One field of view of a urine filter membrane, 4× objective, 2028 × 1520 pixels. The field of view is about 1.5 mm × 1.1 mm.
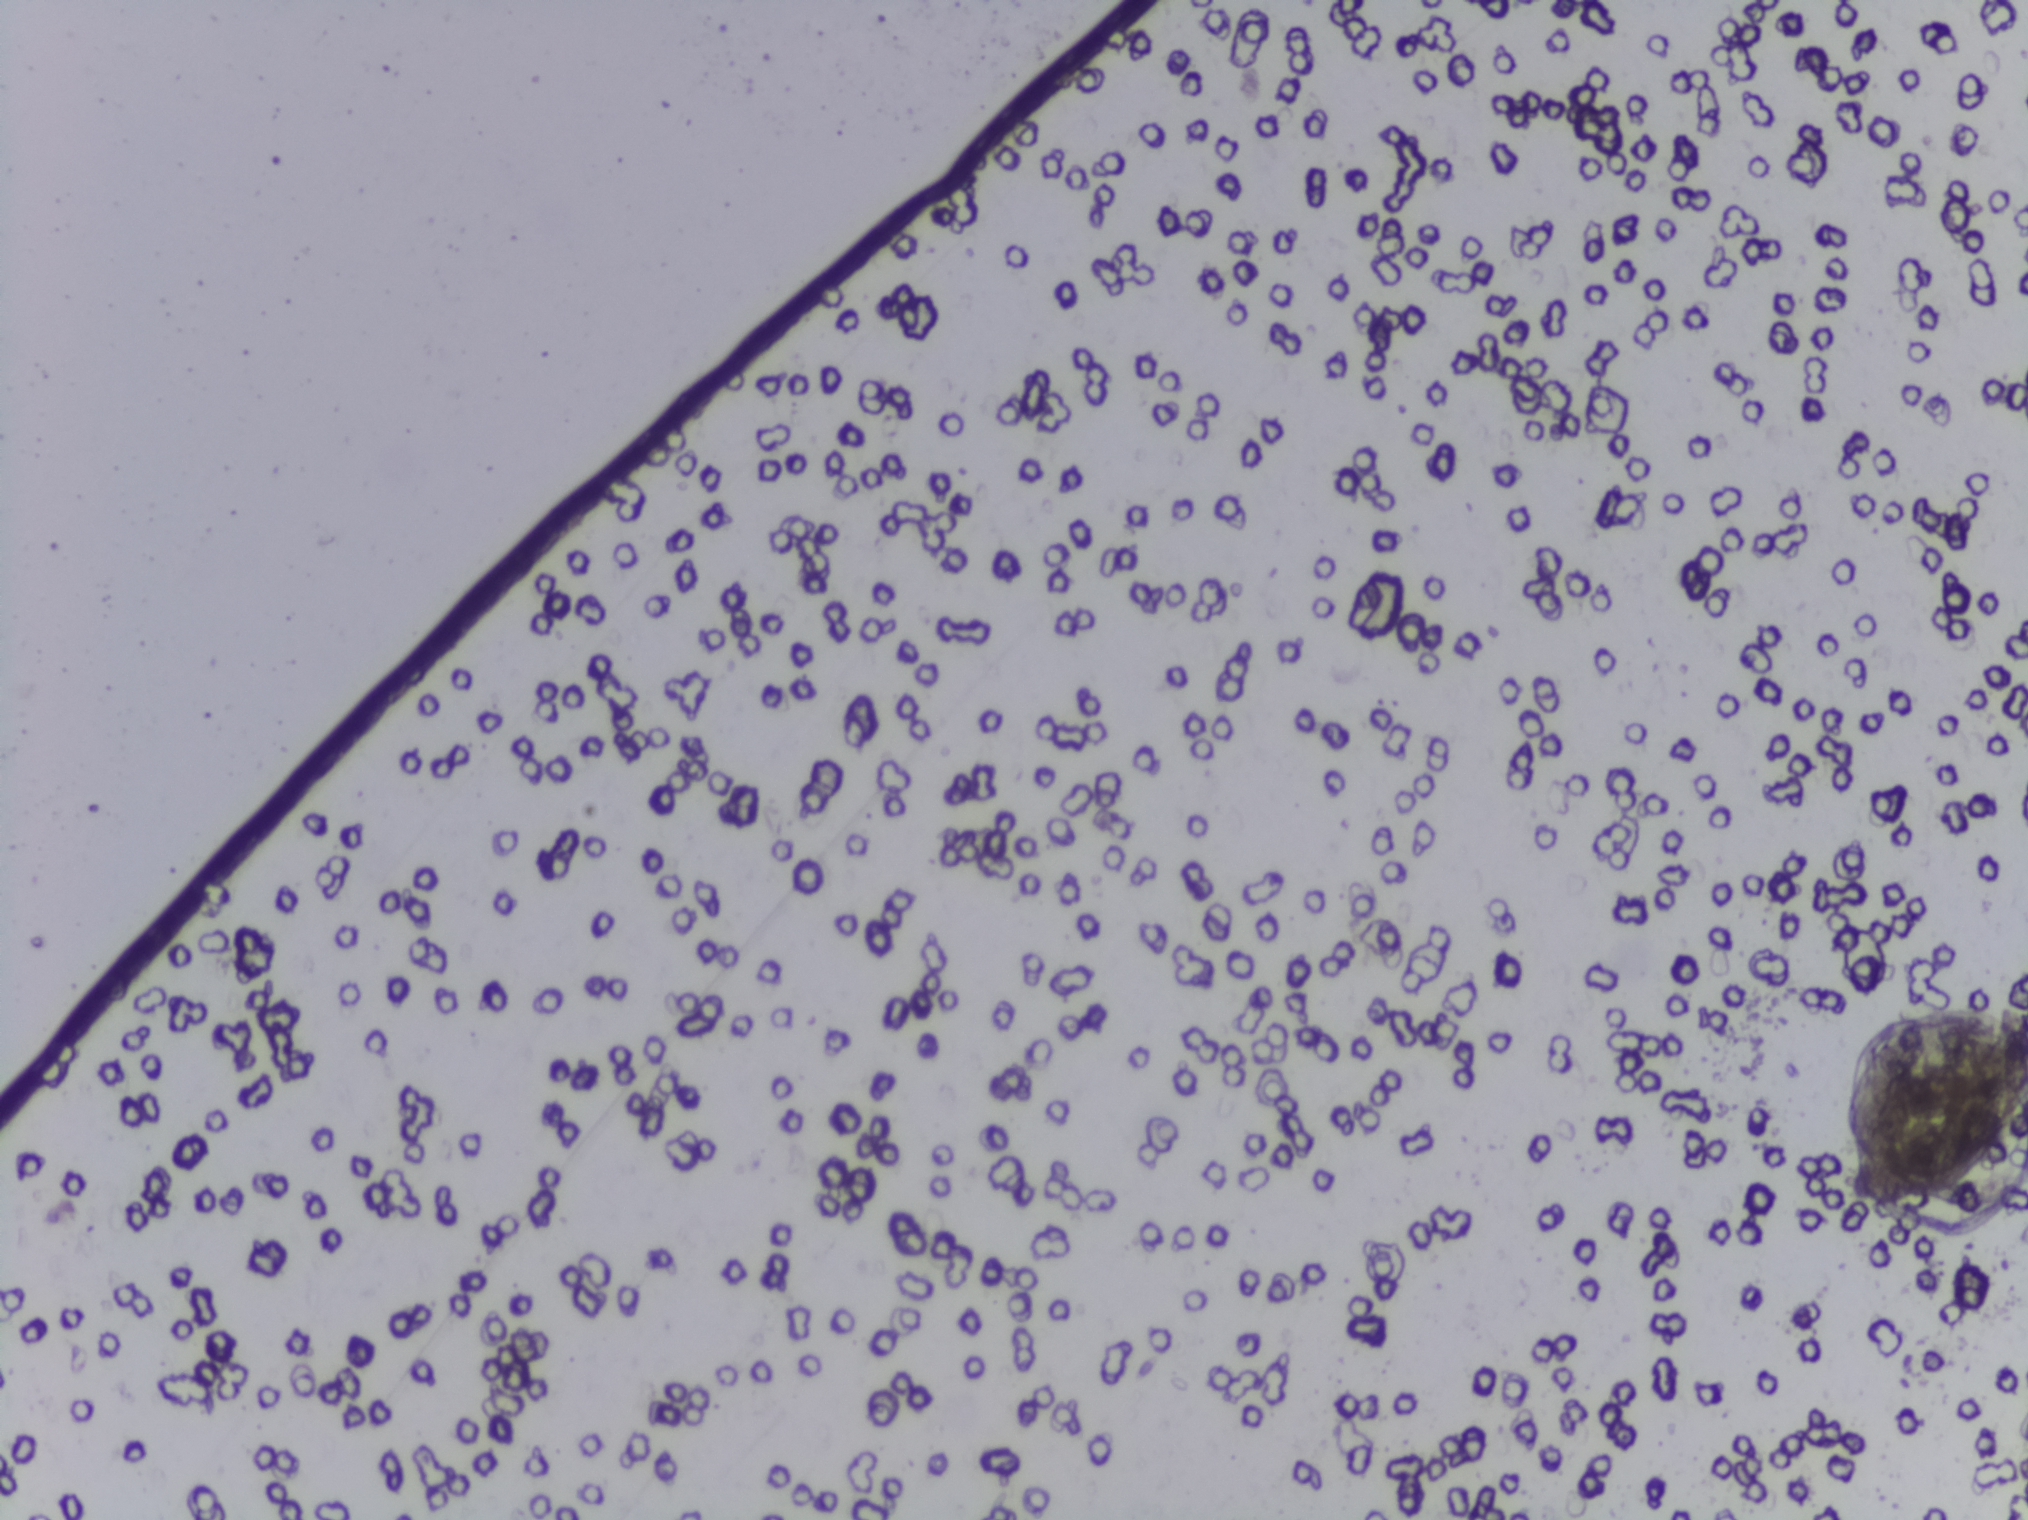
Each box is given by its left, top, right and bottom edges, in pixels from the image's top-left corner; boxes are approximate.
One area of this image is outlined as Schistosoma eggs: (left=1851, top=1130, right=2027, bottom=1213) (reaching the right edge of the frame). A single outlined area may contain several eggs.